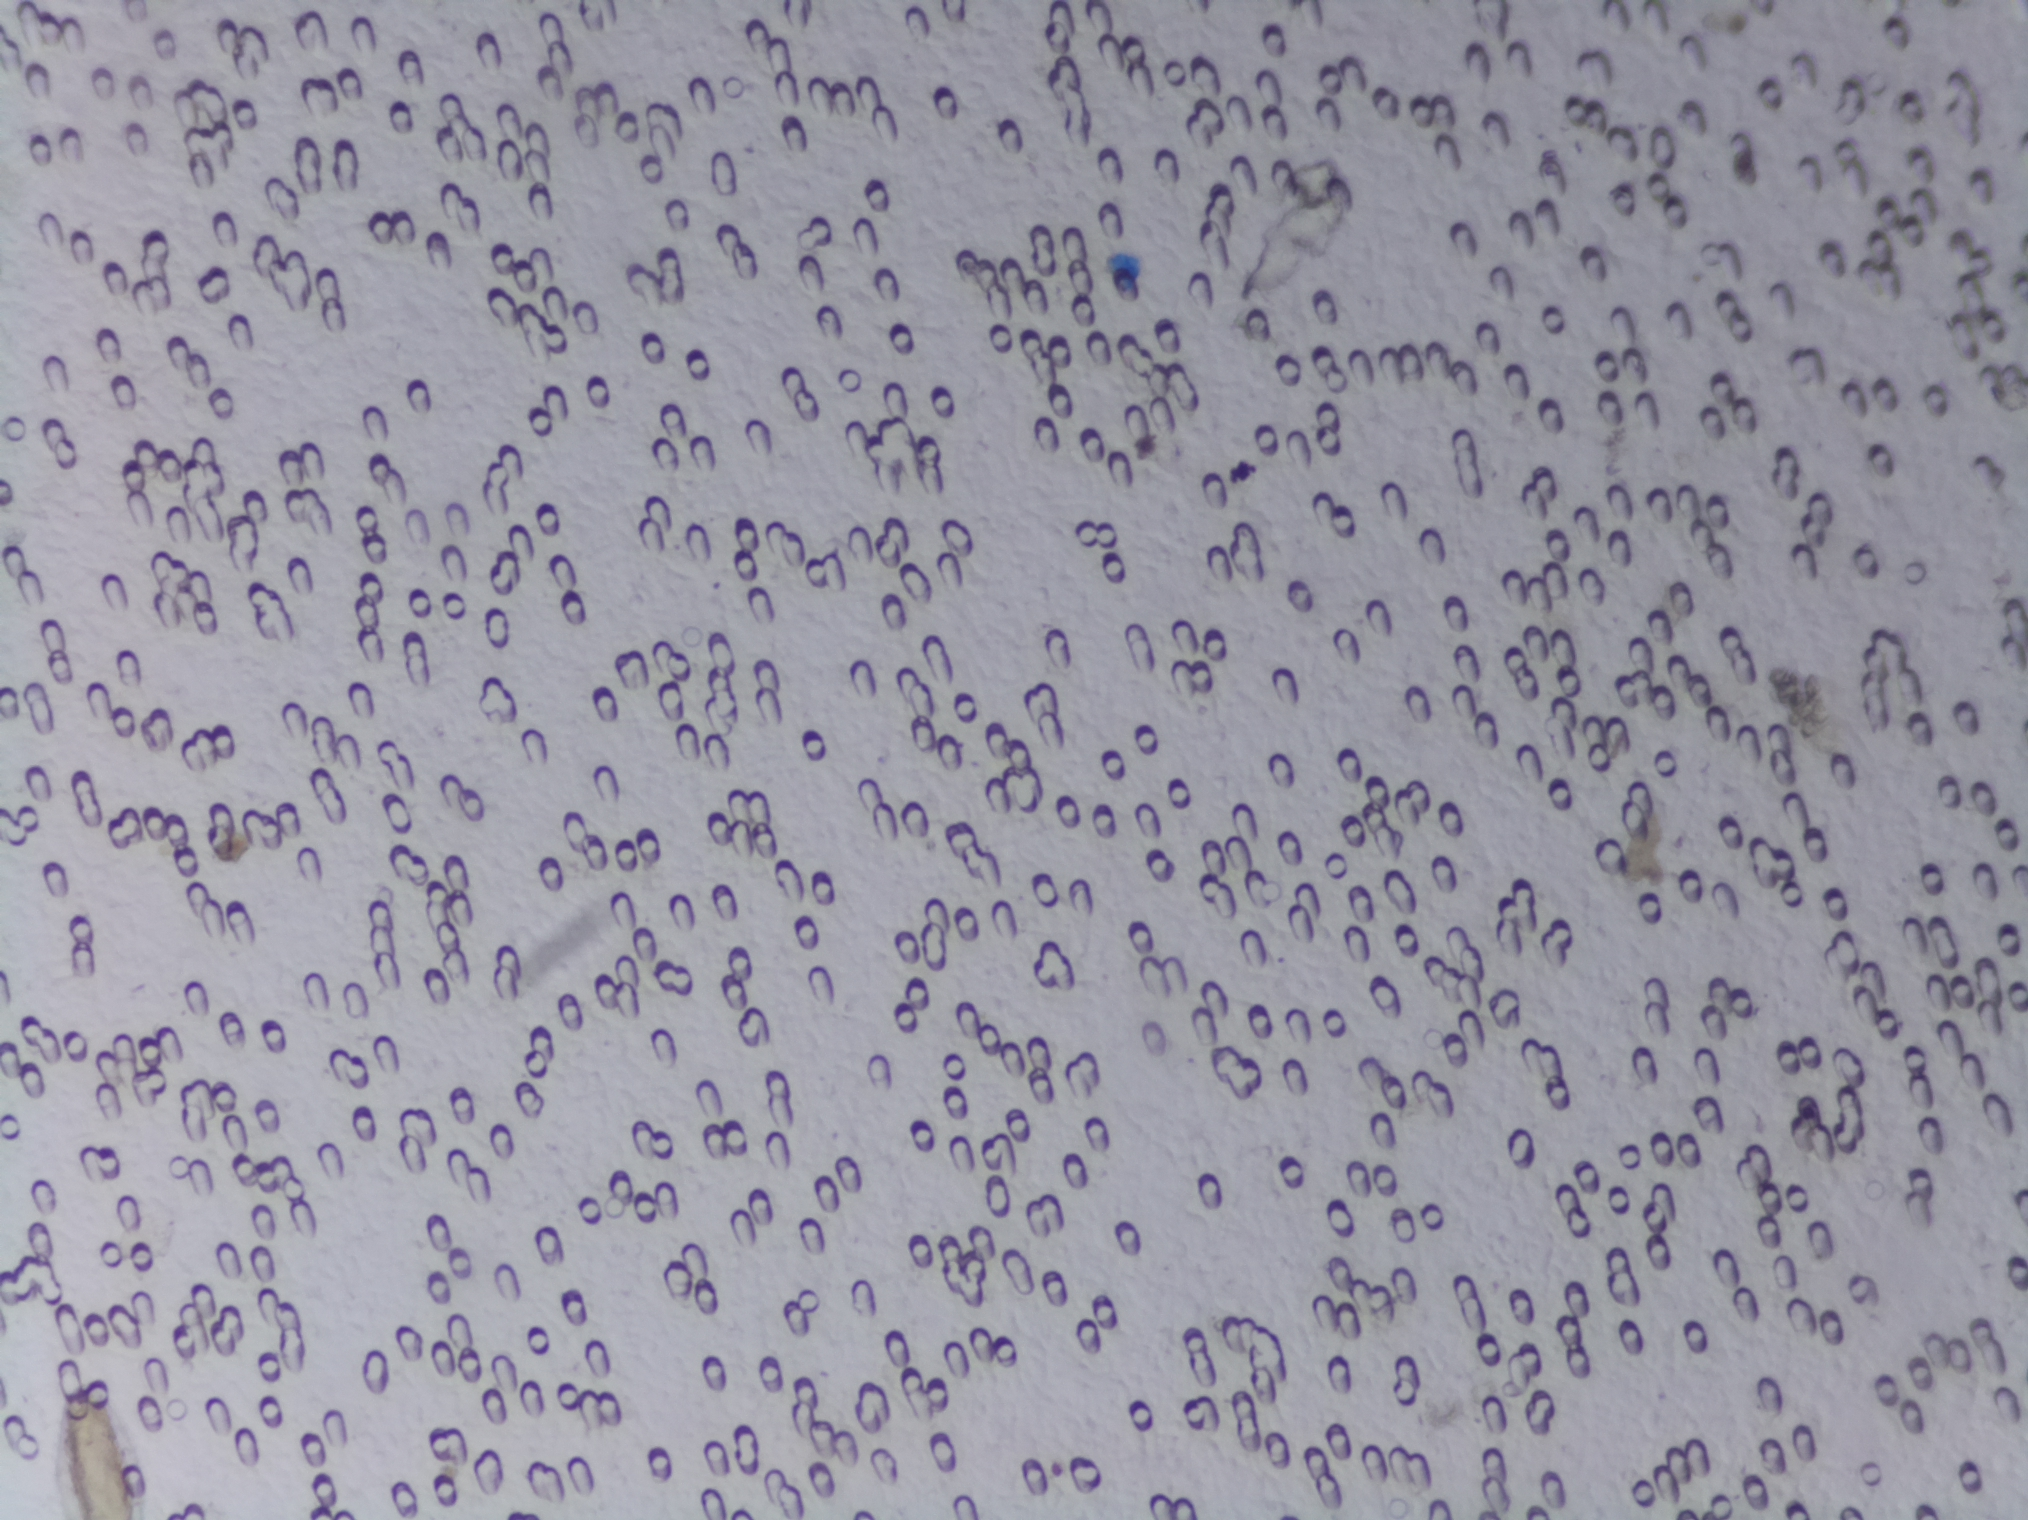
Microscope photograph (4× objective) of a membrane that a urine sample was filtered through.
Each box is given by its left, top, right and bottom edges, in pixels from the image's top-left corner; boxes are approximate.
Schistosoma eggs are outlined in the expert annotation at (left=43, top=1370, right=156, bottom=1519) (reaching the bottom edge of the frame). A single outlined area may contain several eggs.